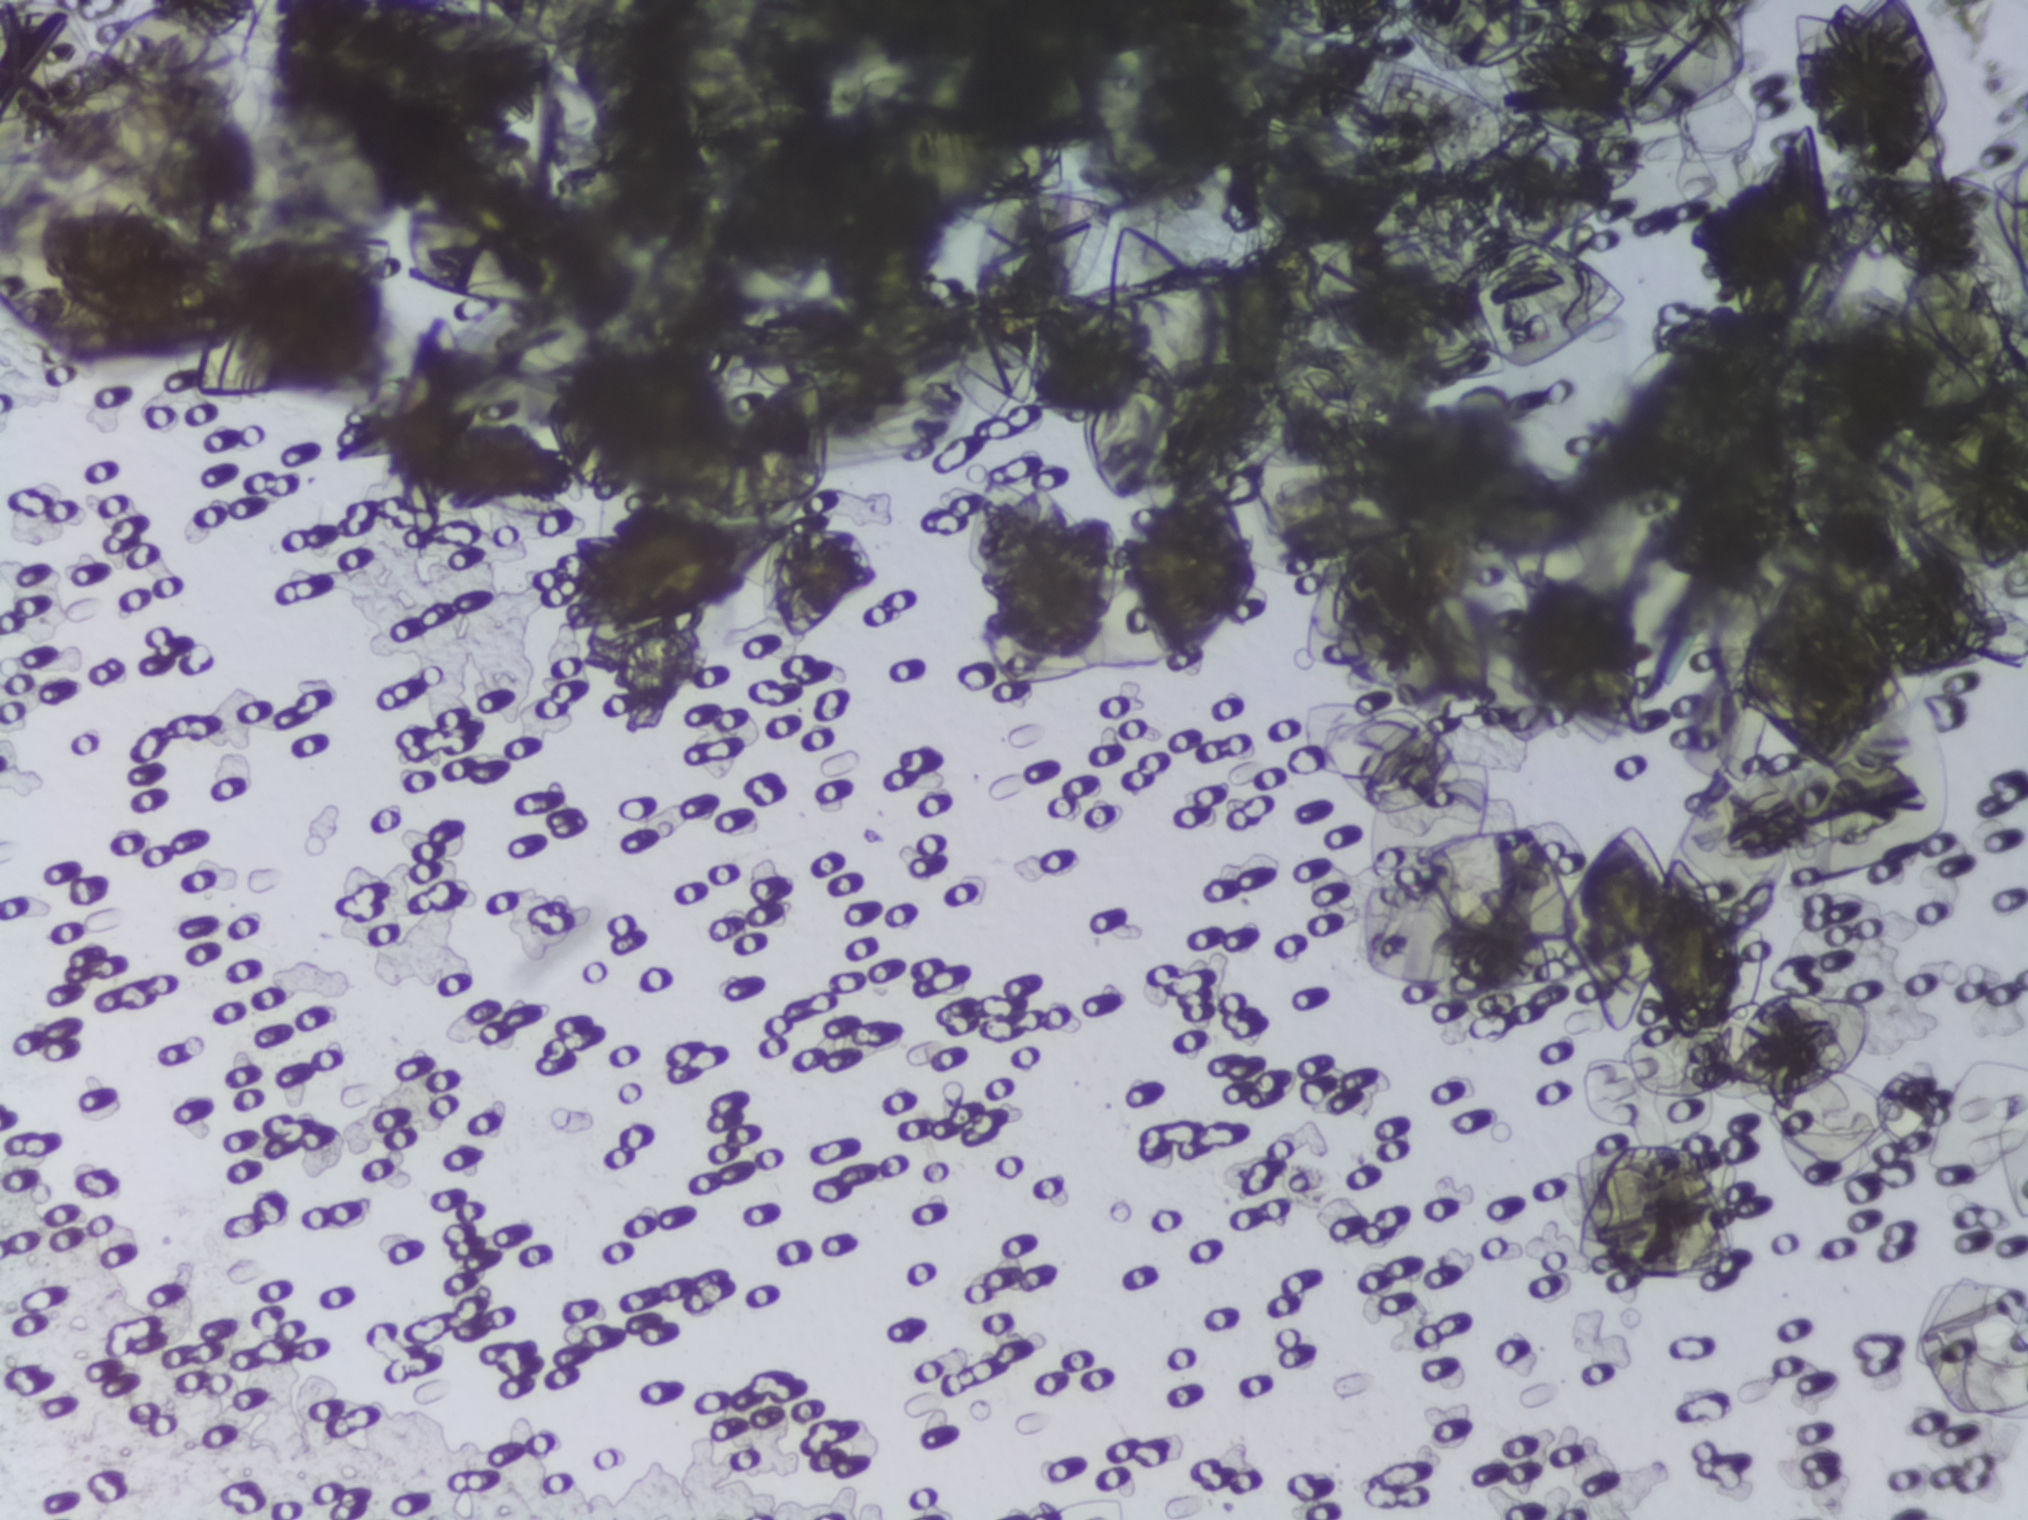
Photograph from an automated digital microscope: urine filter membrane, 4× objective.
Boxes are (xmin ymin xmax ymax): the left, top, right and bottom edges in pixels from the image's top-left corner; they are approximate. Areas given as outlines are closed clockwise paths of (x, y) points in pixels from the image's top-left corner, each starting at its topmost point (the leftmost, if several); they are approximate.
Schistosoma eggs: none outlined.